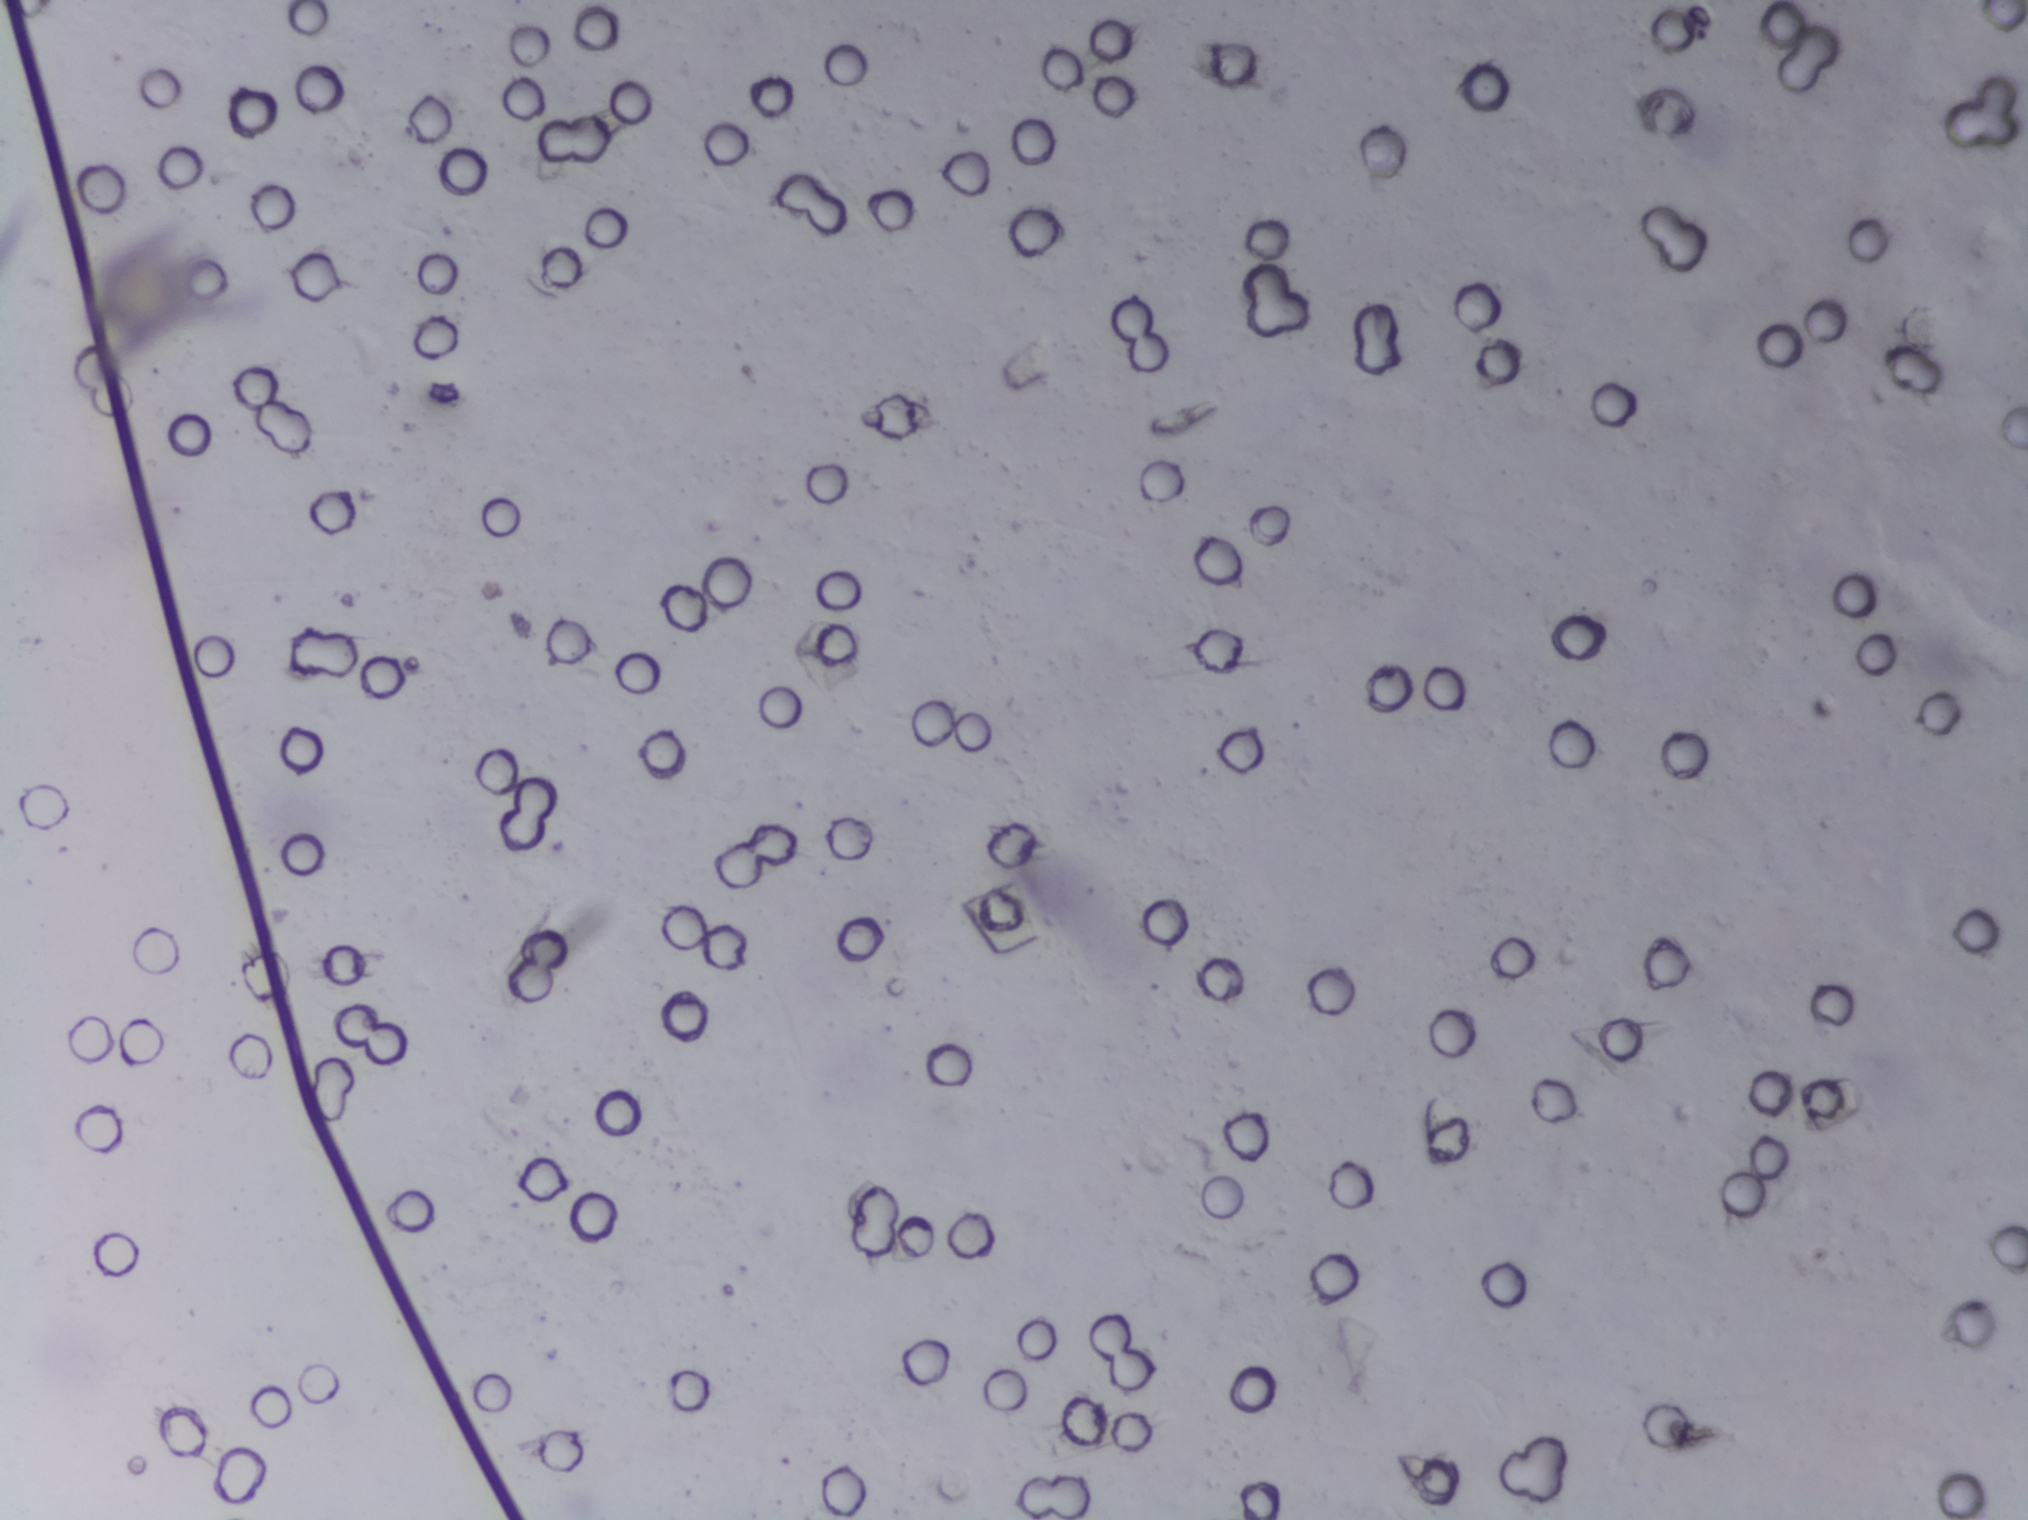
Urine filtration membrane under a 4× objective, photographed by an automated digital microscope.
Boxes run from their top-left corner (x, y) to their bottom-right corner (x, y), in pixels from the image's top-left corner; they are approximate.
No area of this image was outlined as a Schistosoma egg.